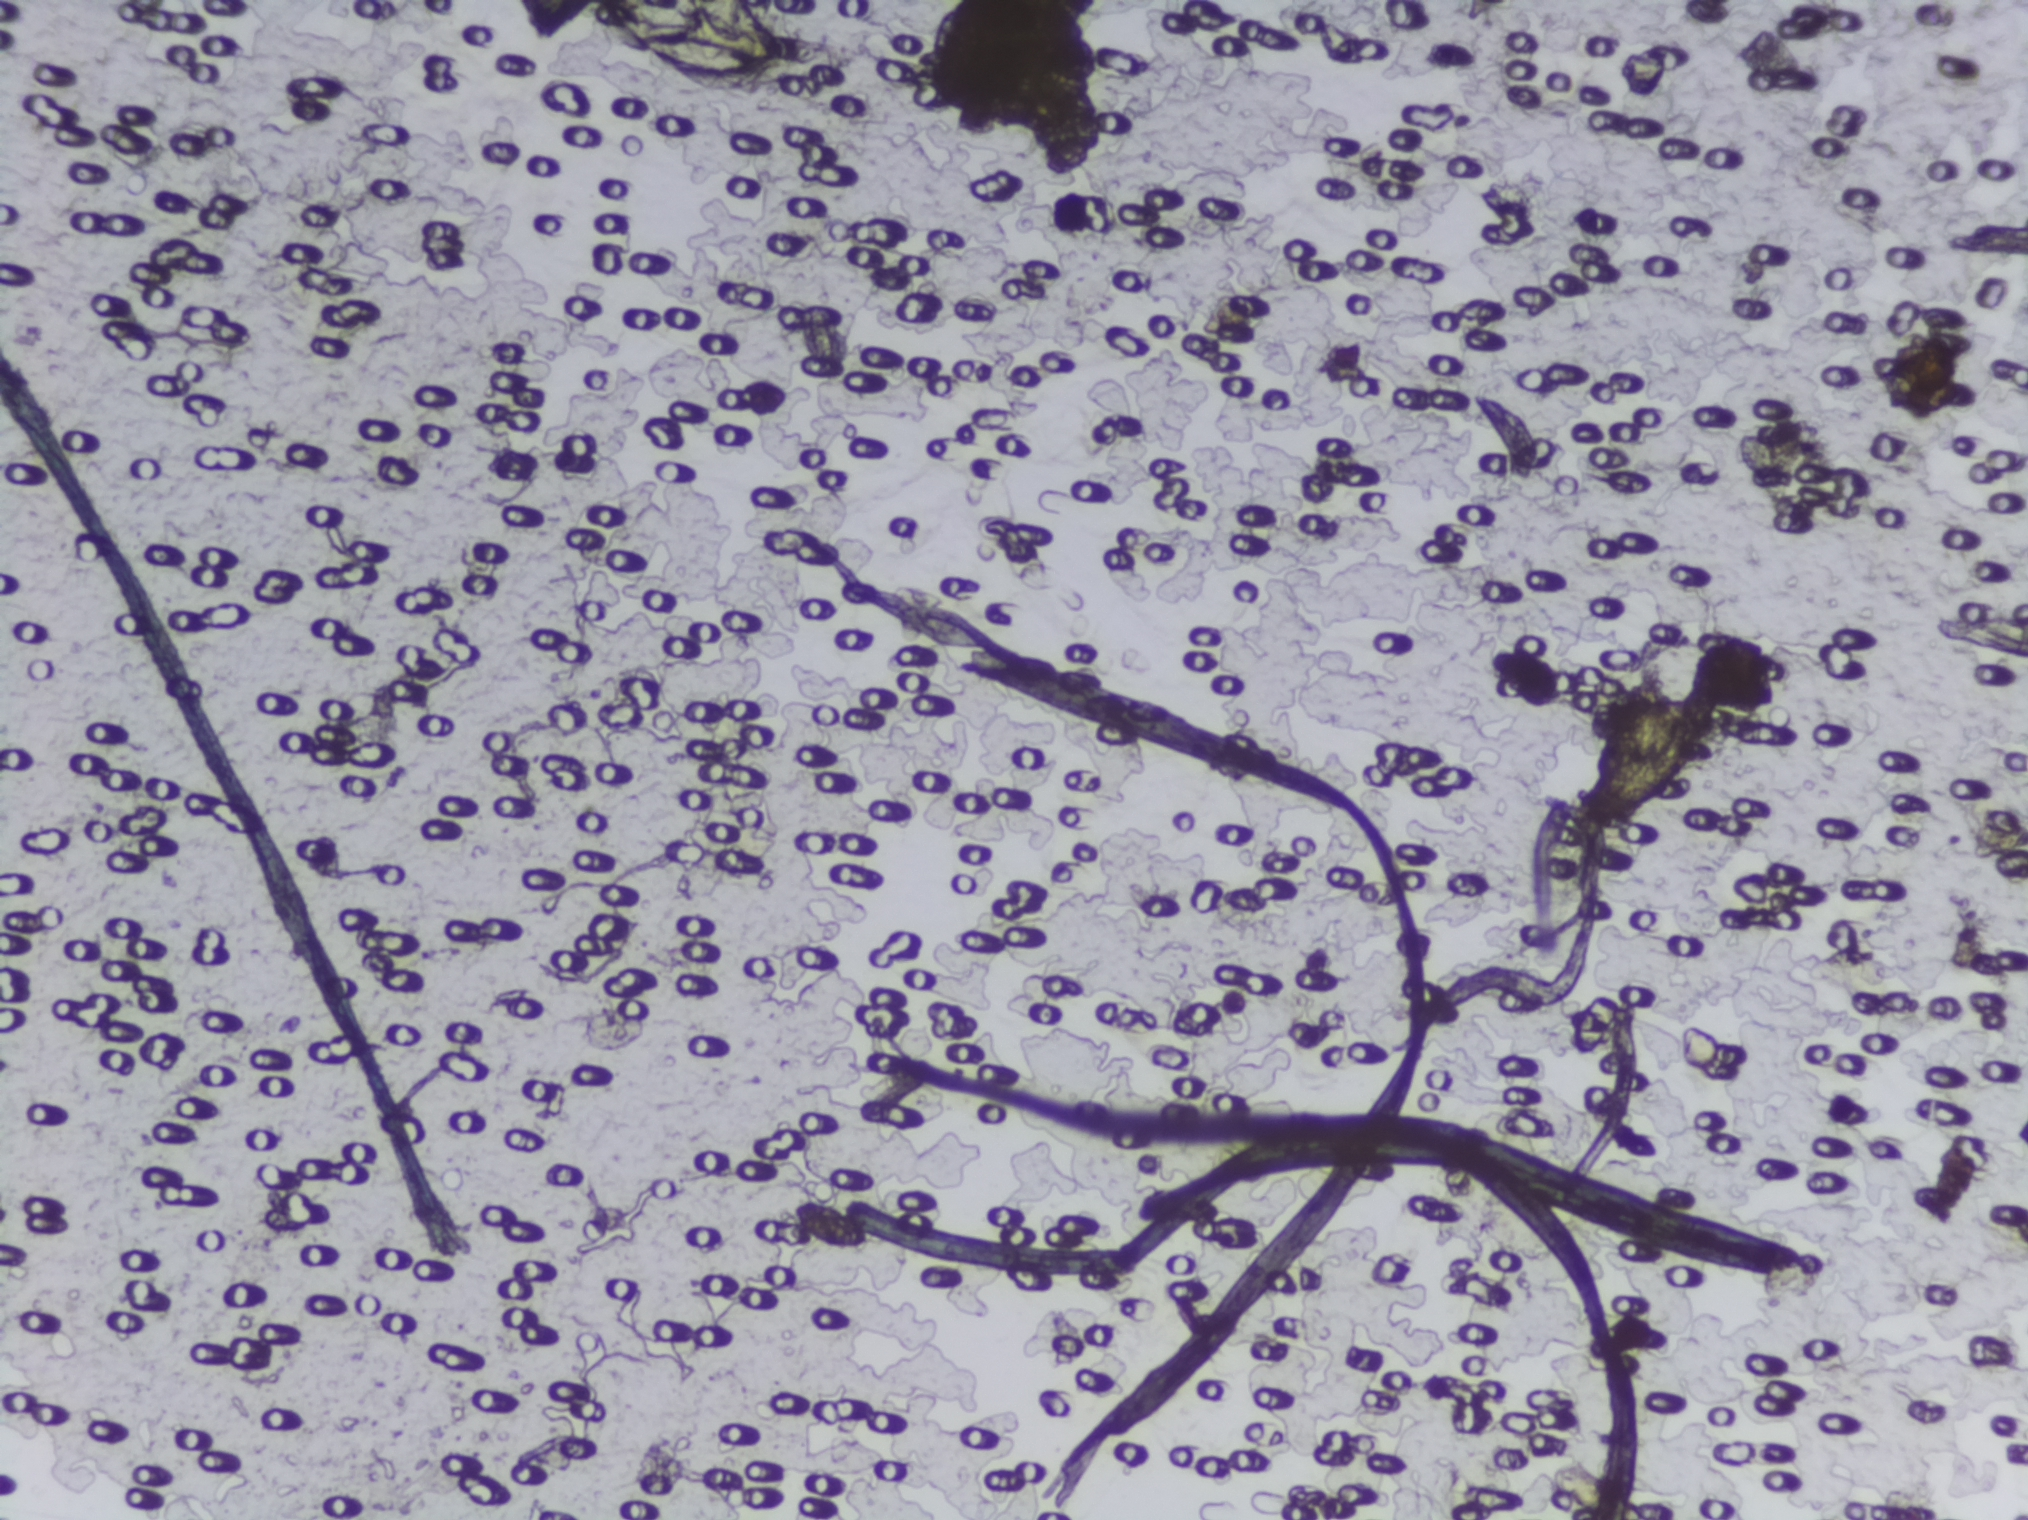
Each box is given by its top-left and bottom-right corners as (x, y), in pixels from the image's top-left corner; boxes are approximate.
Schistosoma egg areas, outlined: top-left (512, 1), bottom-right (808, 83). The marked pixels themselves, not the box around them, cover about 0.5% of the image. A single outlined area may contain several eggs.
Urine filtration membrane under a 4× objective, photographed by an automated digital microscope.